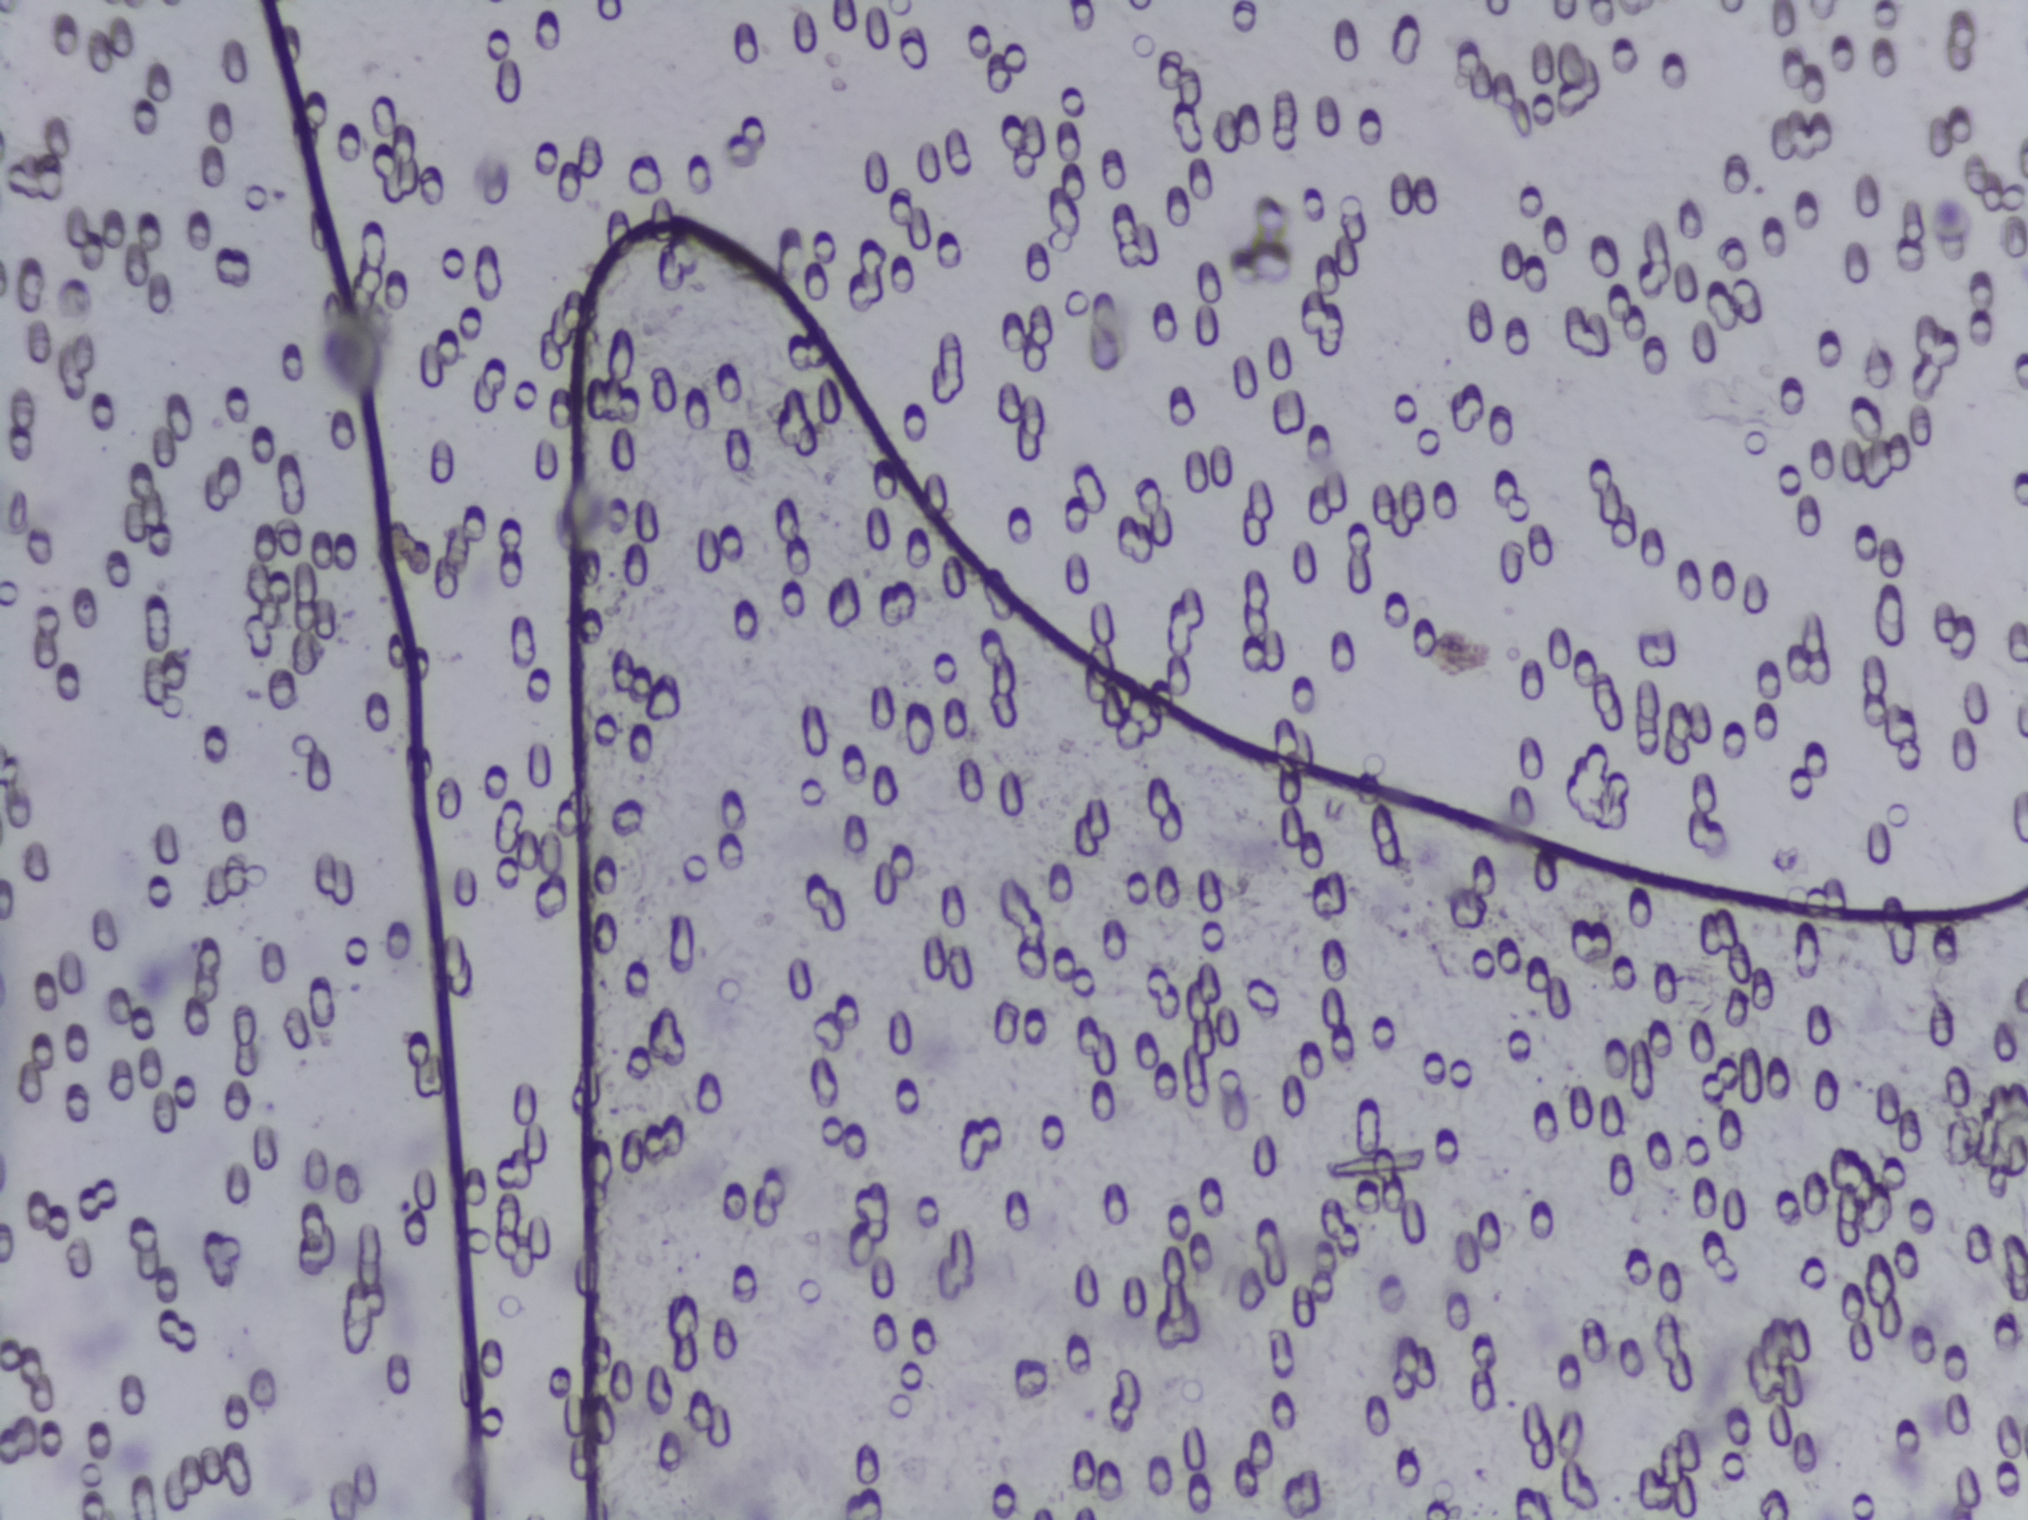
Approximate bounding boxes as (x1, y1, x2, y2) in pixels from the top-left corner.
The expert annotation marks no Schistosoma egg in this field of view.
Urine filter membrane photographed through a 4× microscope objective.